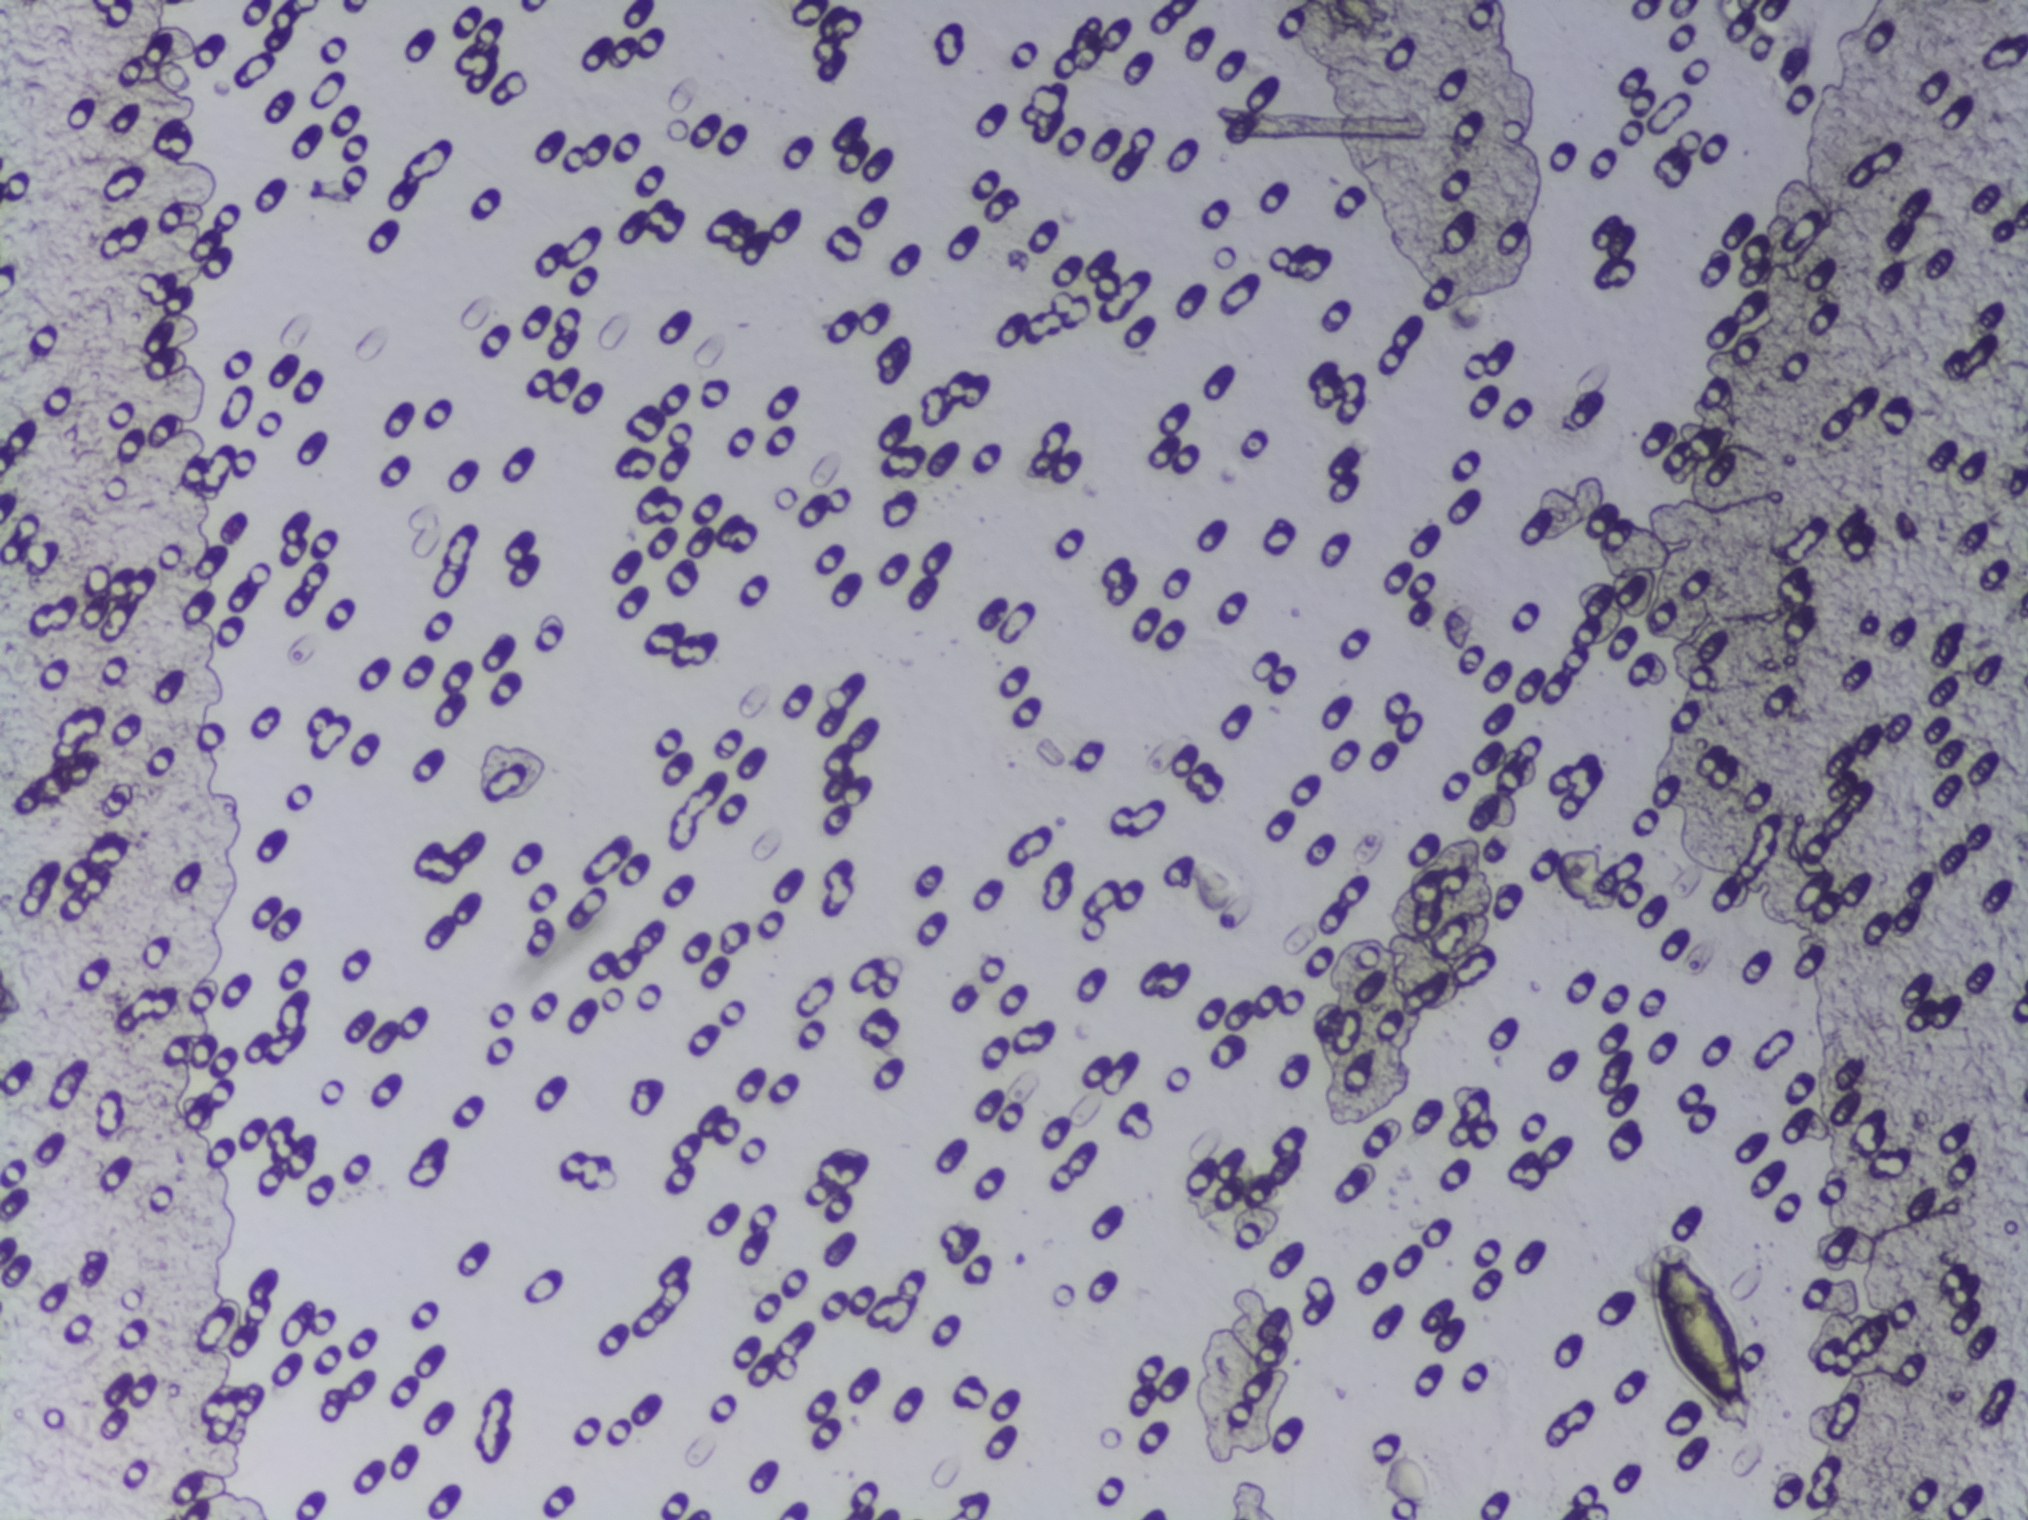
Urine filtration membrane under a 4× objective, photographed by an automated digital microscope. The field of view is about 1.5 mm × 1.1 mm.
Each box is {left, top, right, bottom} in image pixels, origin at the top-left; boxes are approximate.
The expert annotation outlines Schistosoma eggs at {1647, 1237, 1754, 1436}. Eggs that touch can end up inside the same outlined area.